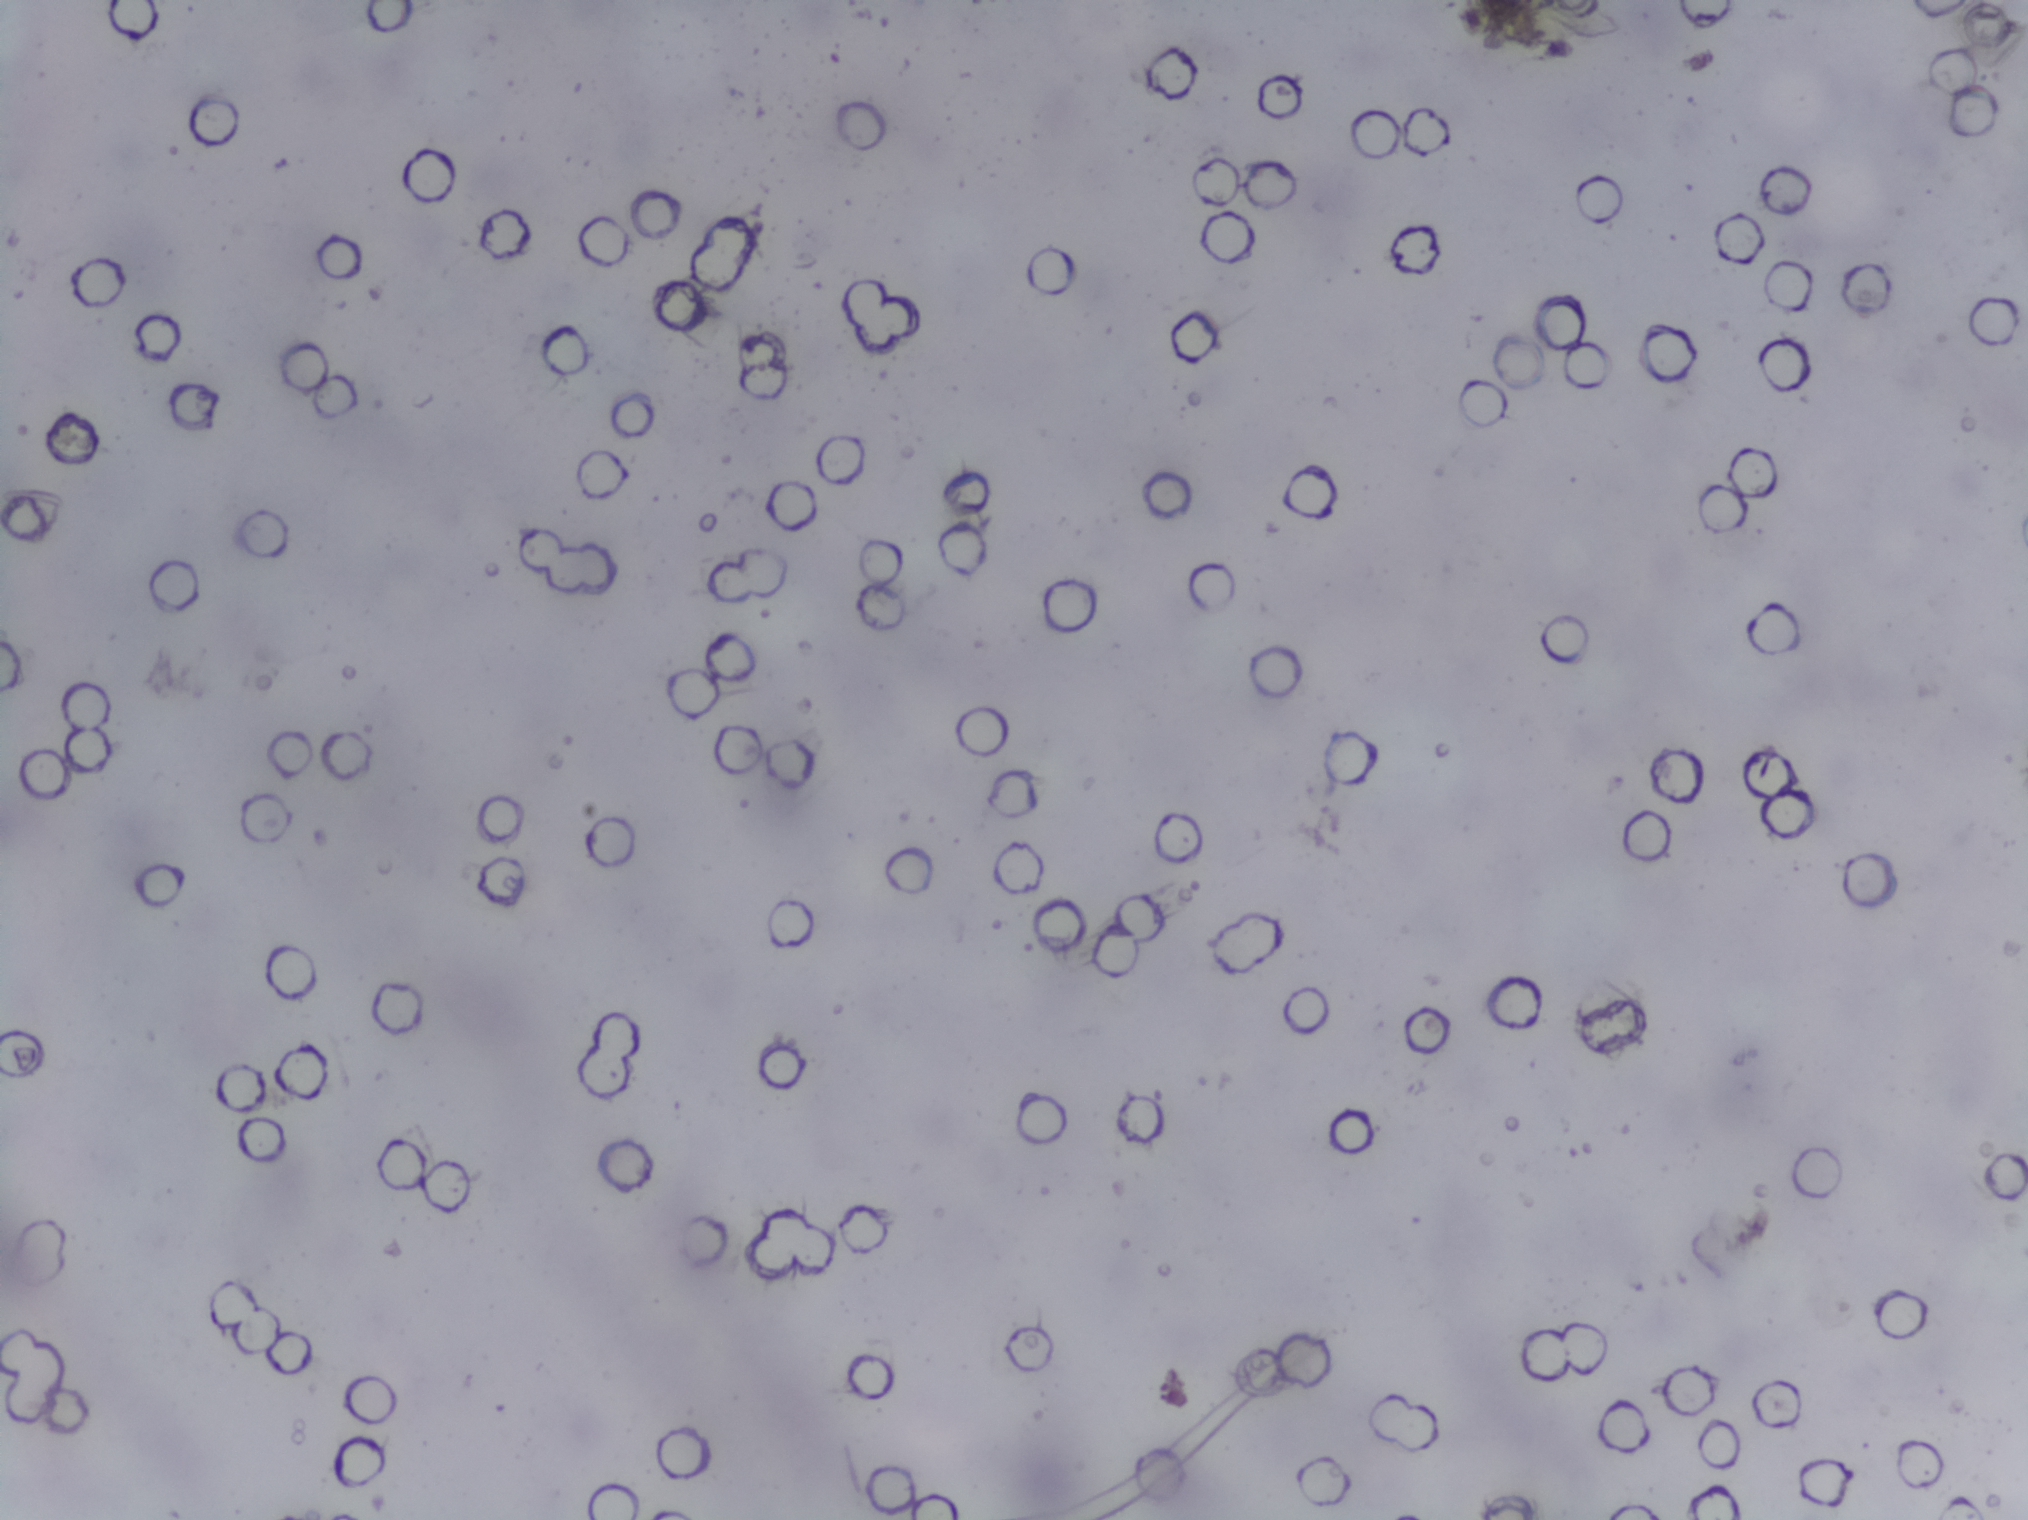
Urine filtration membrane under a 4× objective, photographed by an automated digital microscope. The image covers about 1.5 × 1.1 mm of the membrane.
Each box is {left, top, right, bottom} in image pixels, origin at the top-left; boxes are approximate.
The expert annotation marks no Schistosoma egg in this field of view.